Photomicrograph of a urine filtration membrane, 4× objective.
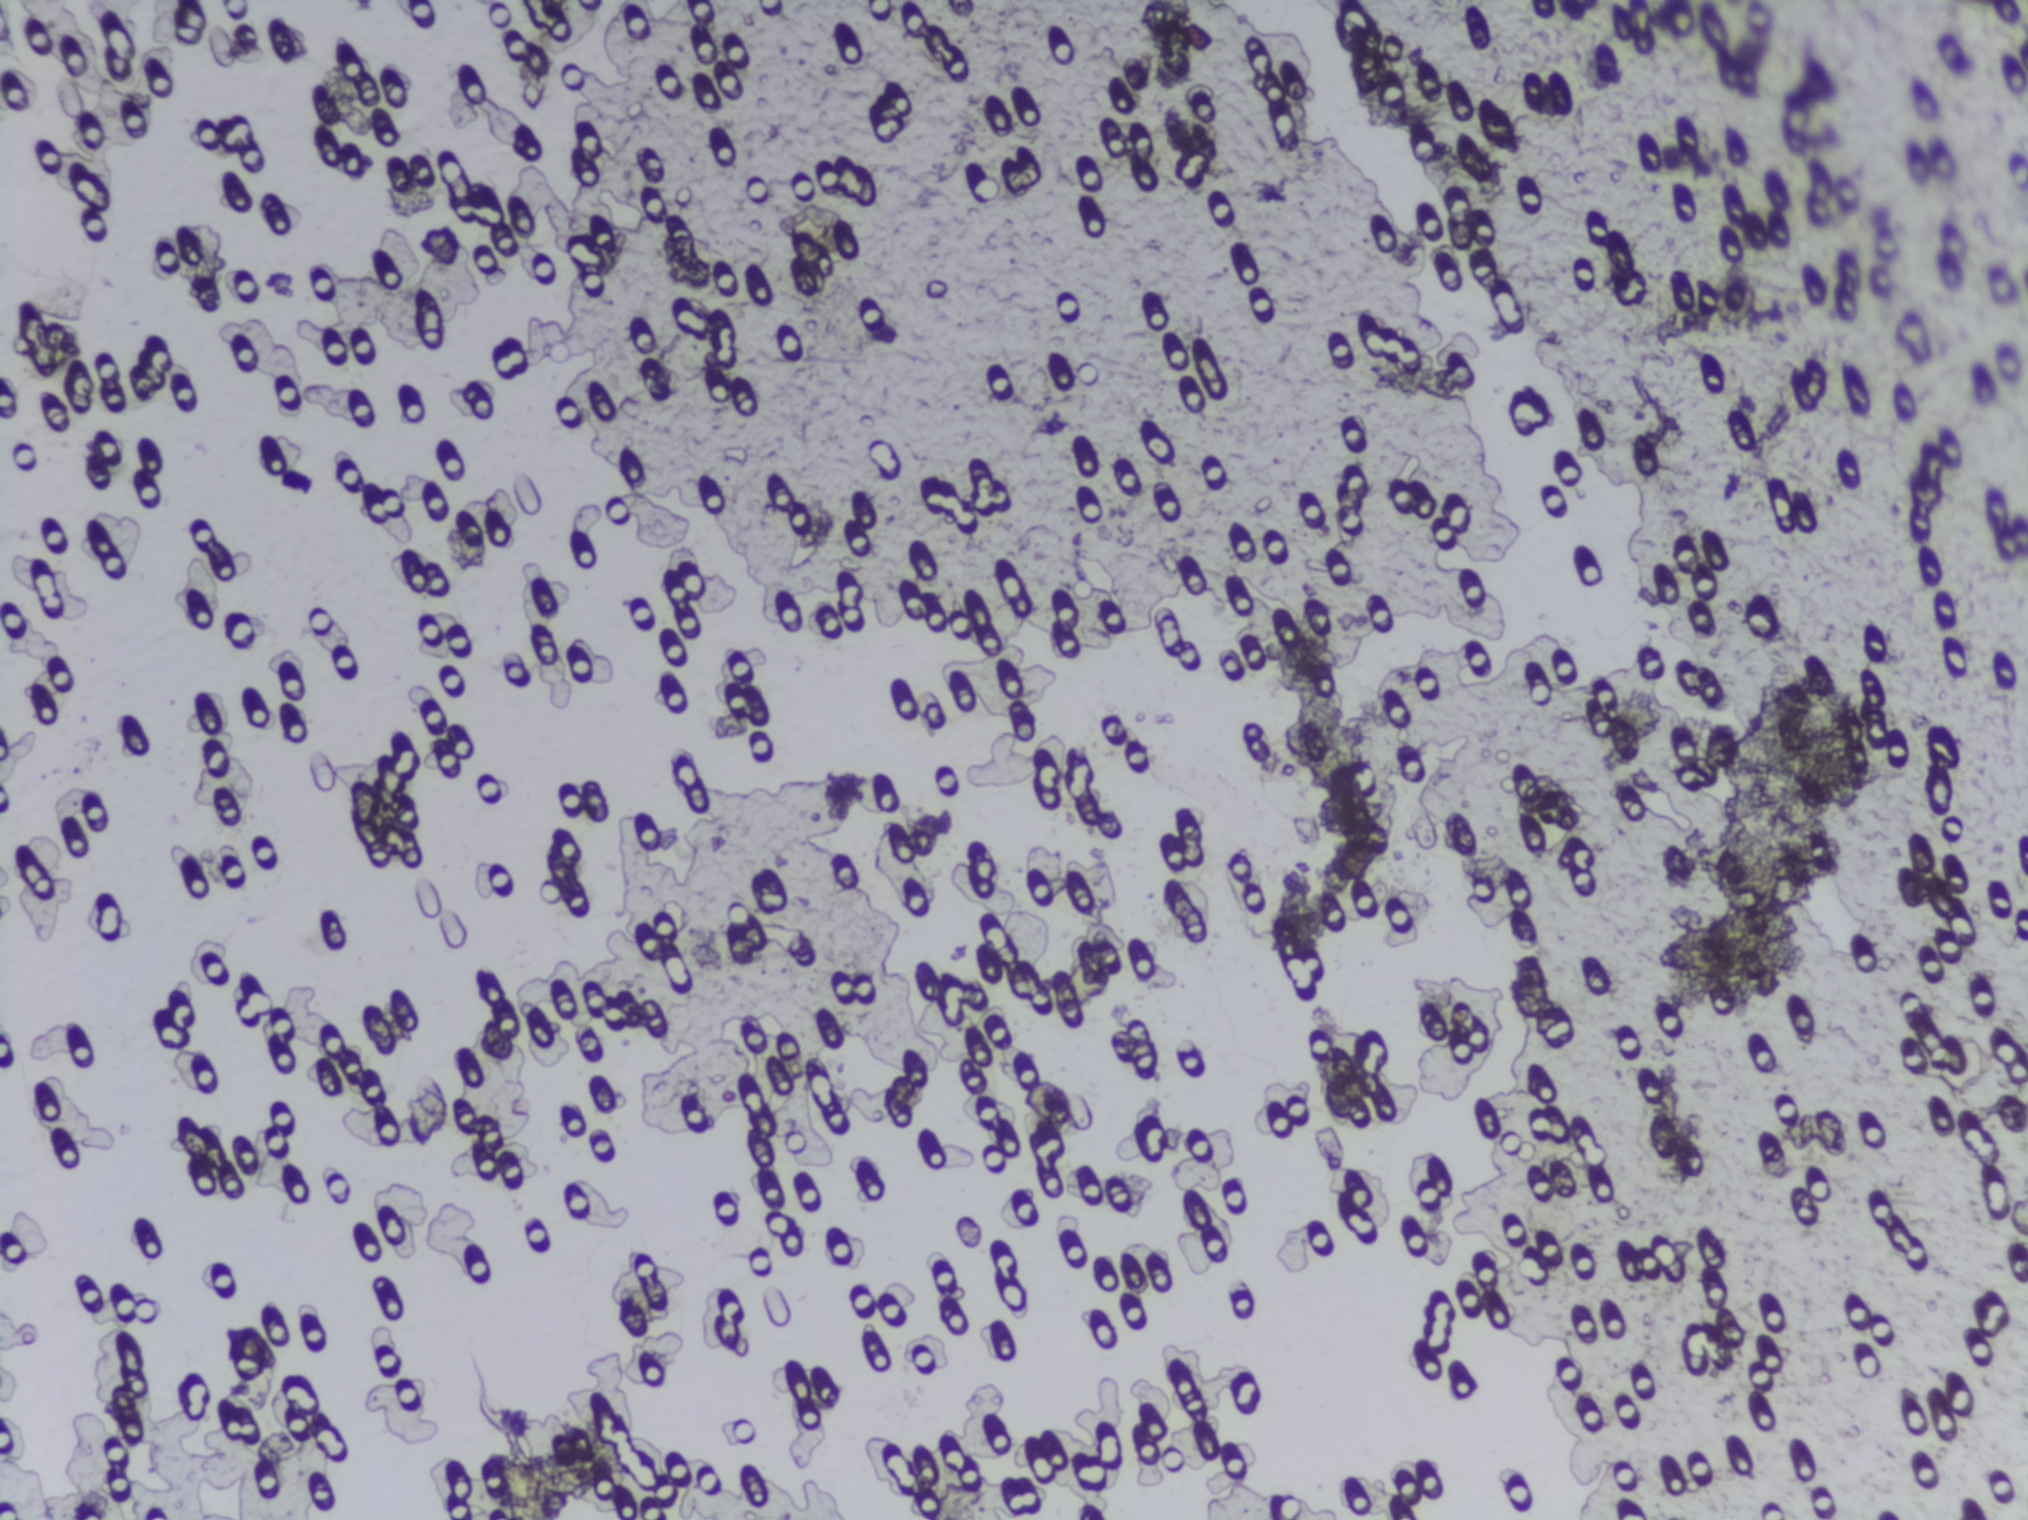
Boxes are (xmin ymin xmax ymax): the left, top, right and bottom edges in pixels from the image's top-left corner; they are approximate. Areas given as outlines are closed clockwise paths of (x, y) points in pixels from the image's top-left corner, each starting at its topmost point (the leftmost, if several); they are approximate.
Schistosoma eggs: none outlined.